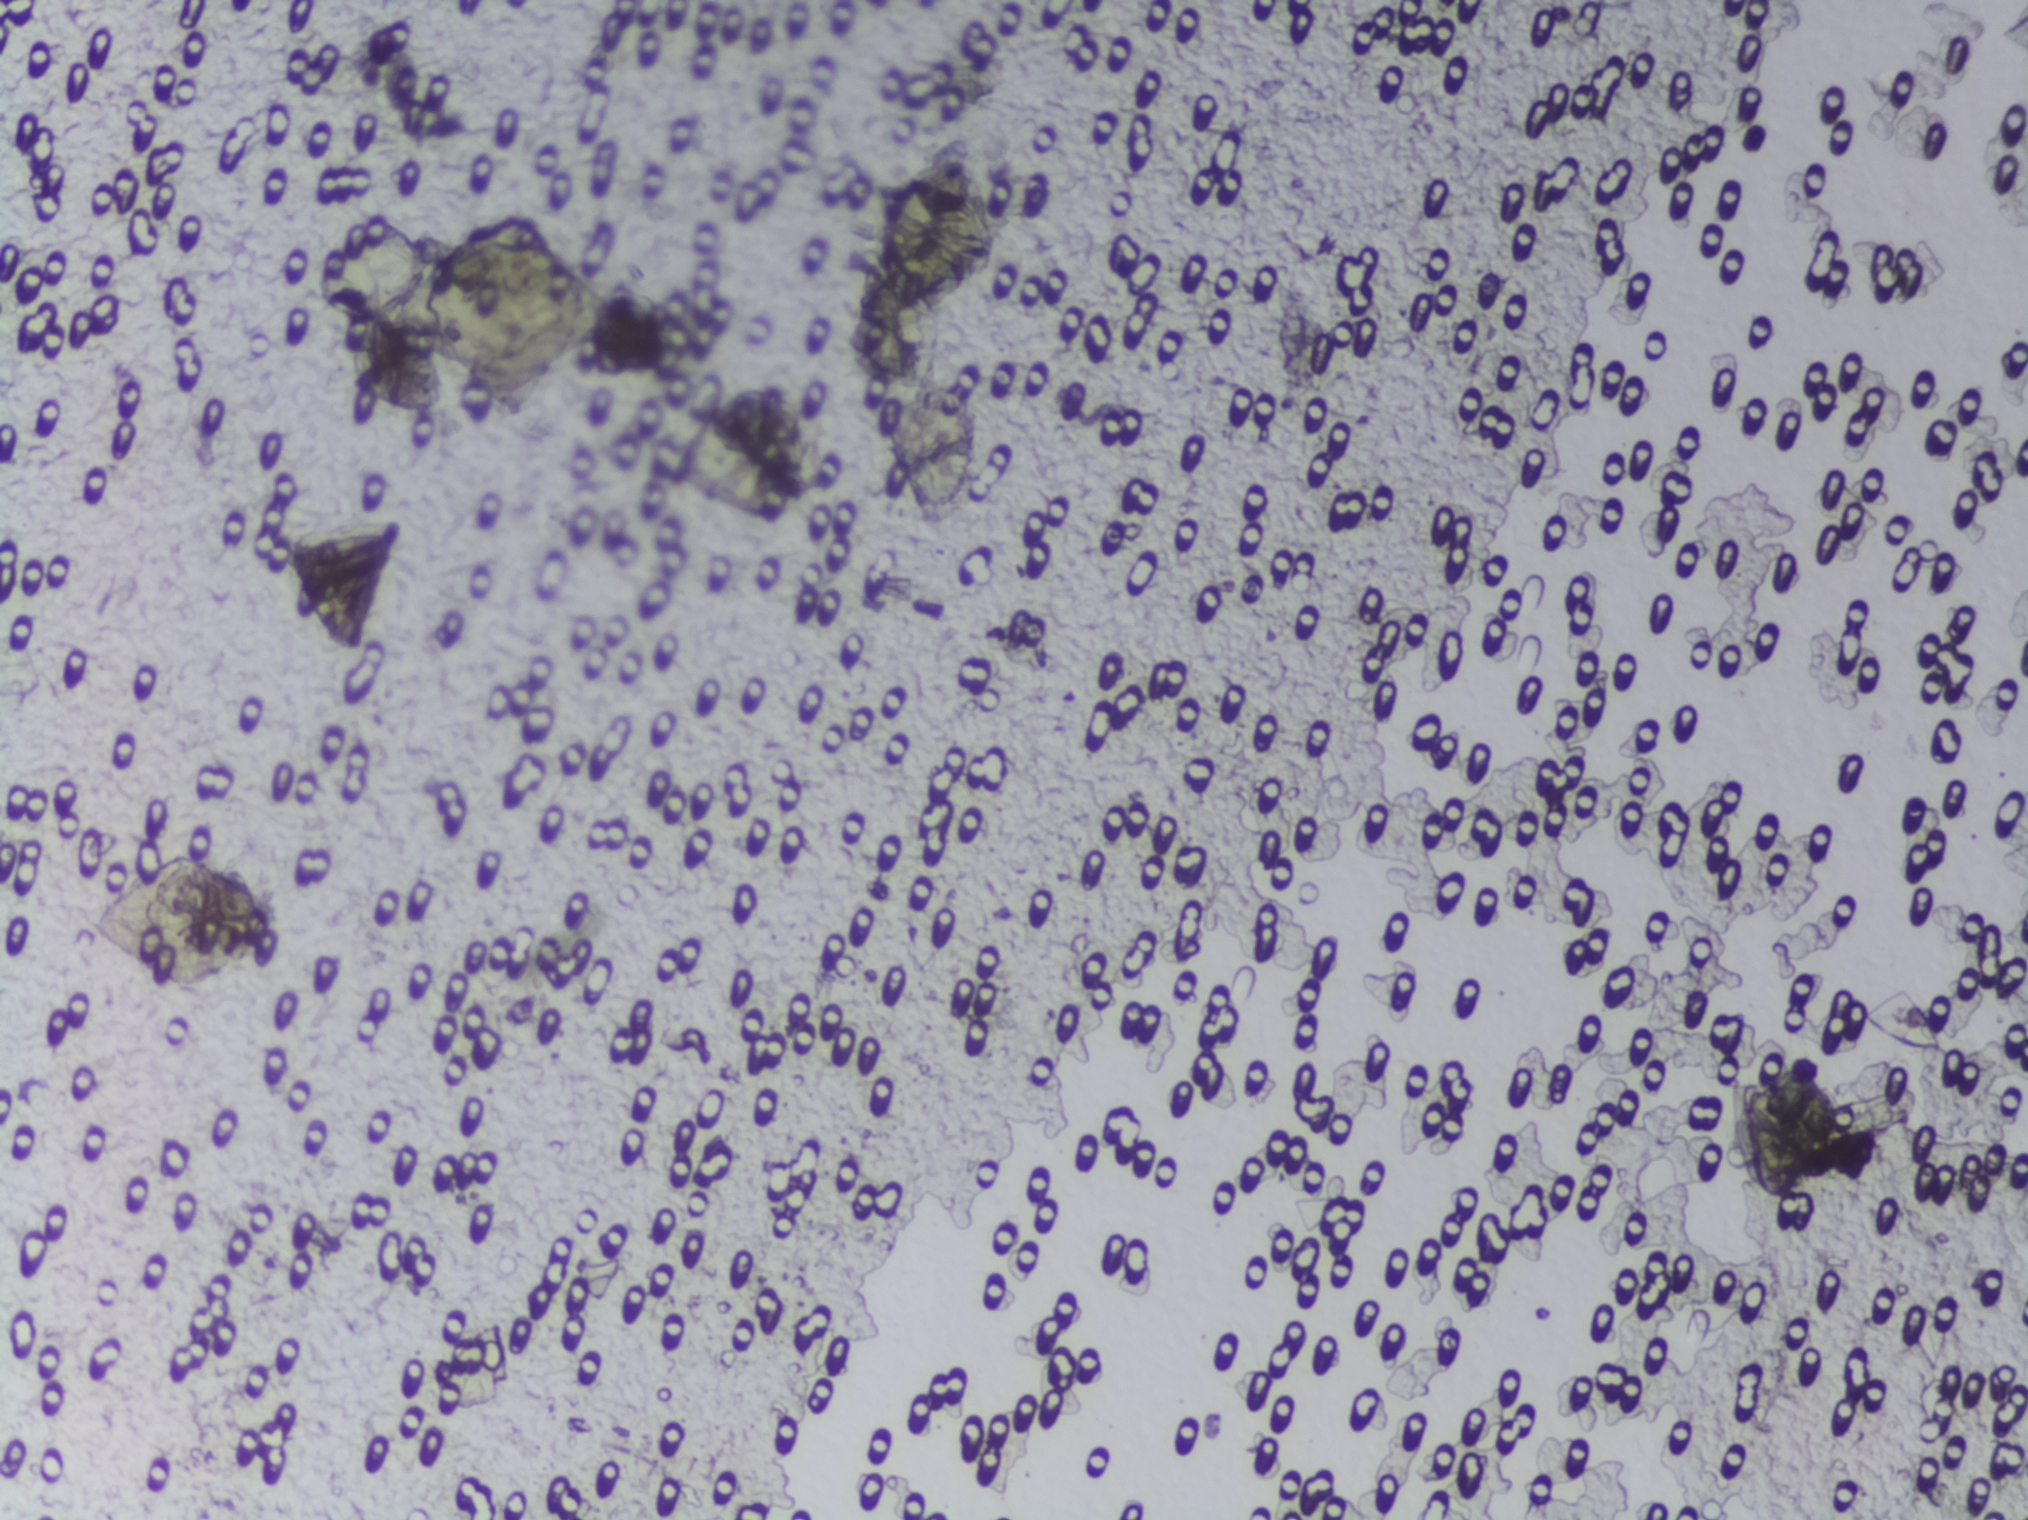
Urine filtration membrane under a 4× objective, photographed by an automated digital microscope.
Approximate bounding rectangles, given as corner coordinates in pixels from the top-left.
The expert annotation outlines no Schistosoma egg in this image.